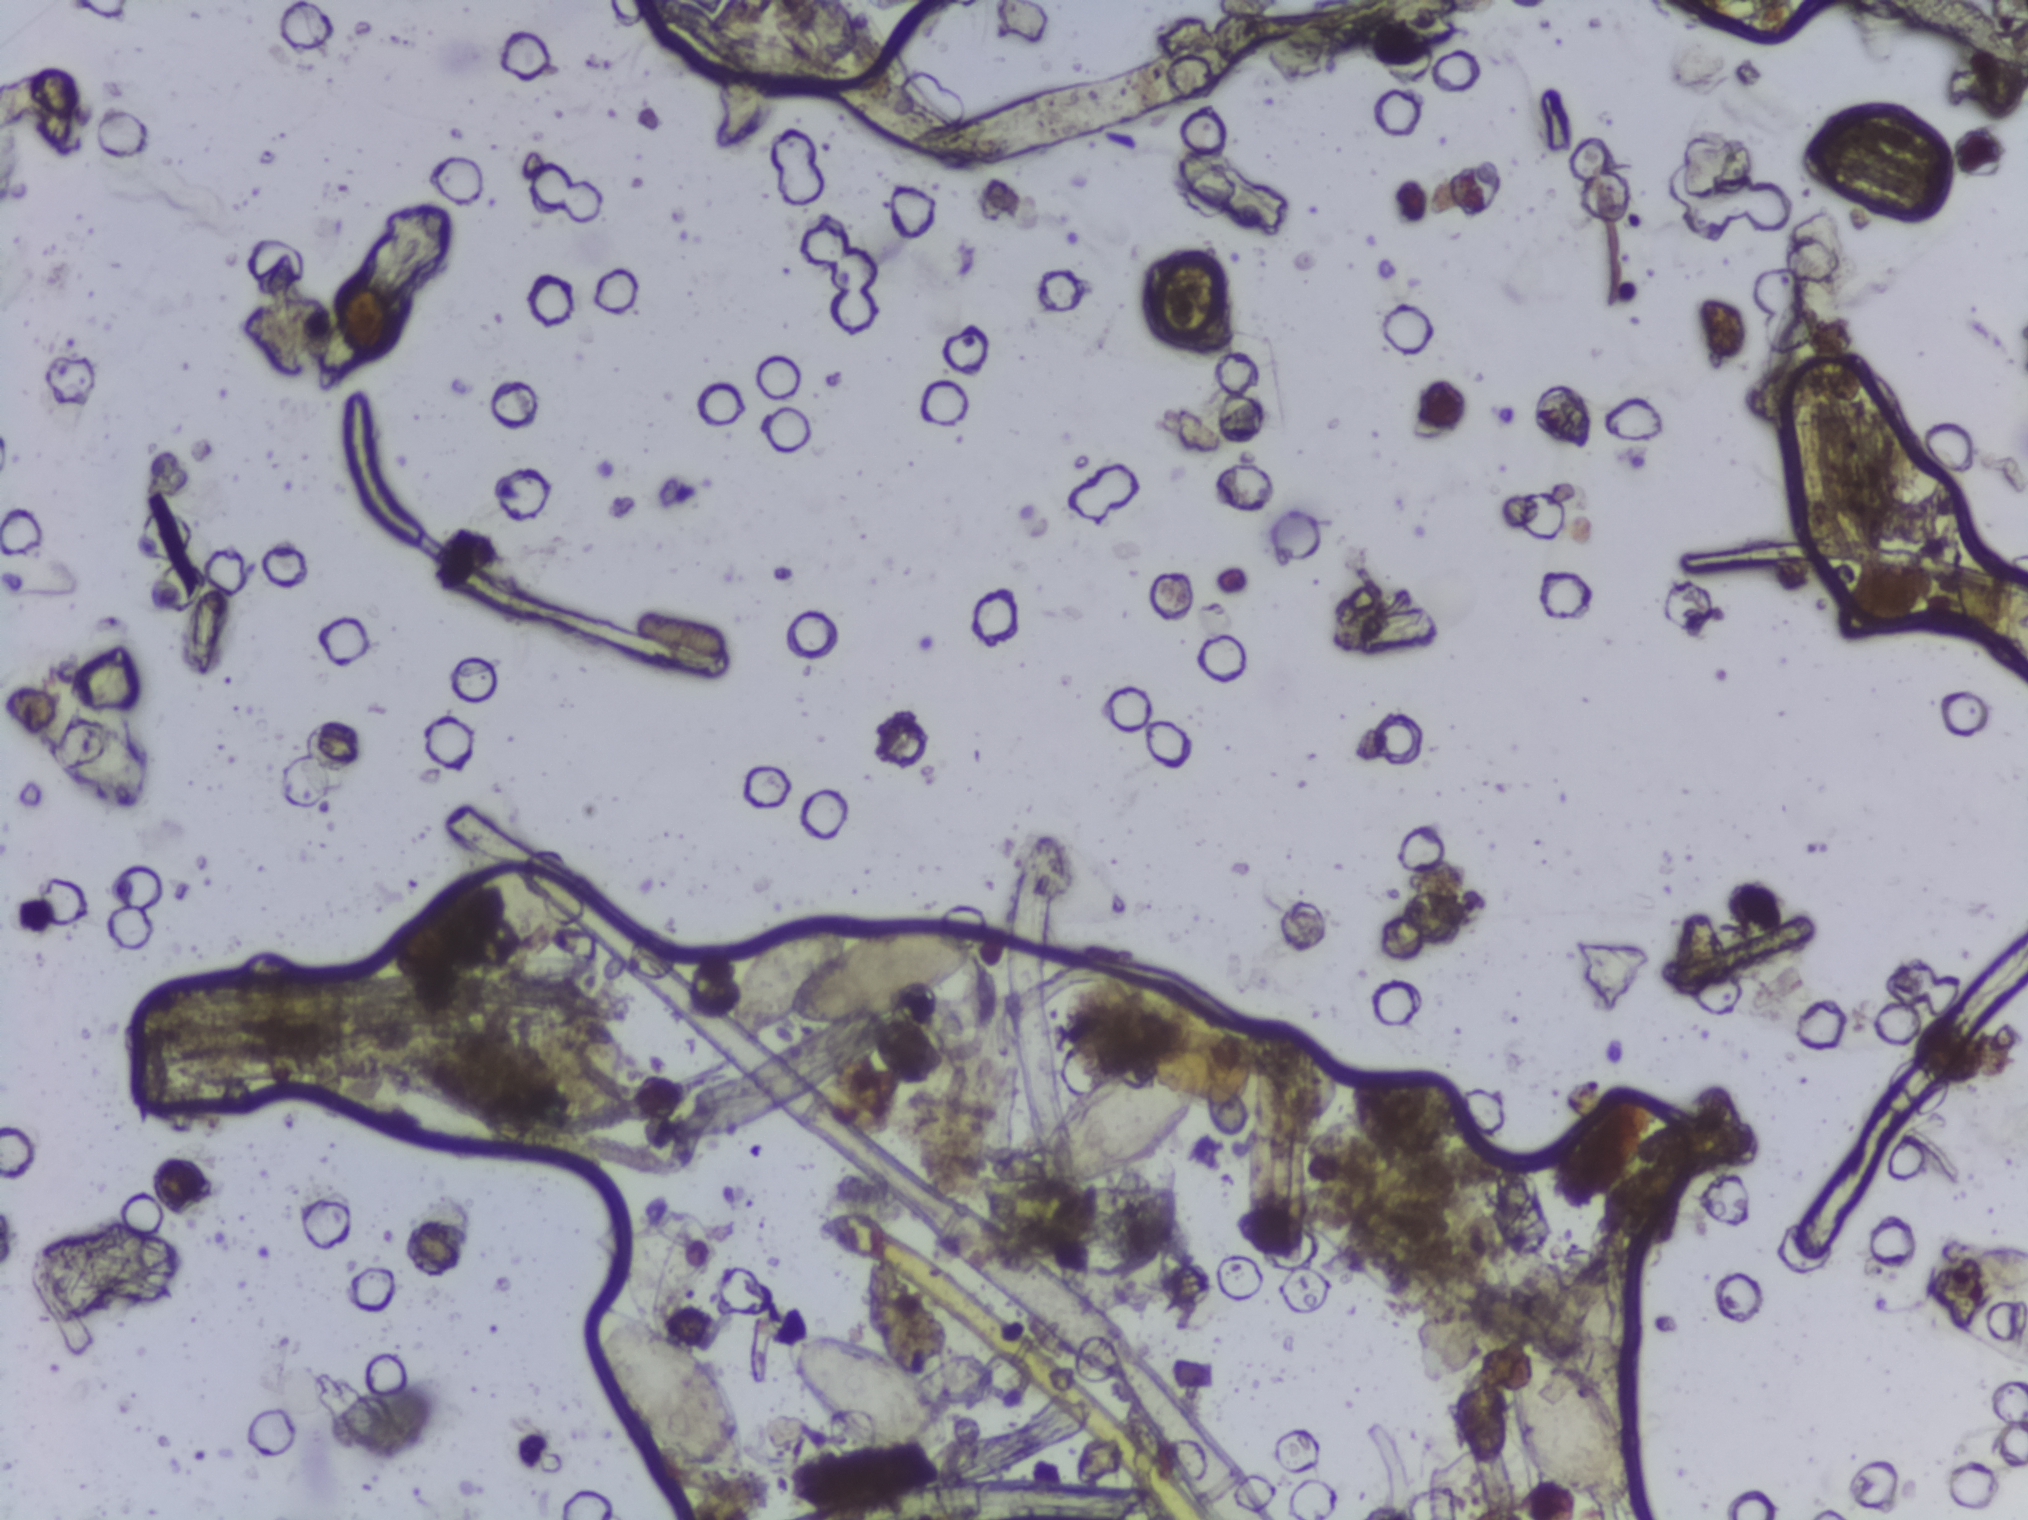
Microscope photograph (4× objective) of a membrane that a urine sample was filtered through. The image covers about 1.5 × 1.1 mm of the membrane.
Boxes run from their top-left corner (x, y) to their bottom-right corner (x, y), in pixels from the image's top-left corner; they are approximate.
The expert annotation outlines Schistosoma eggs at (595, 1302) to (751, 1479); (721, 909) to (990, 1034); (782, 1327) to (956, 1465); (1029, 1033) to (1216, 1198); (1500, 1347) to (1635, 1506) (left to right). Eggs that touch can end up inside the same outlined area.